Photograph from an automated digital microscope: urine filter membrane, 4× objective.
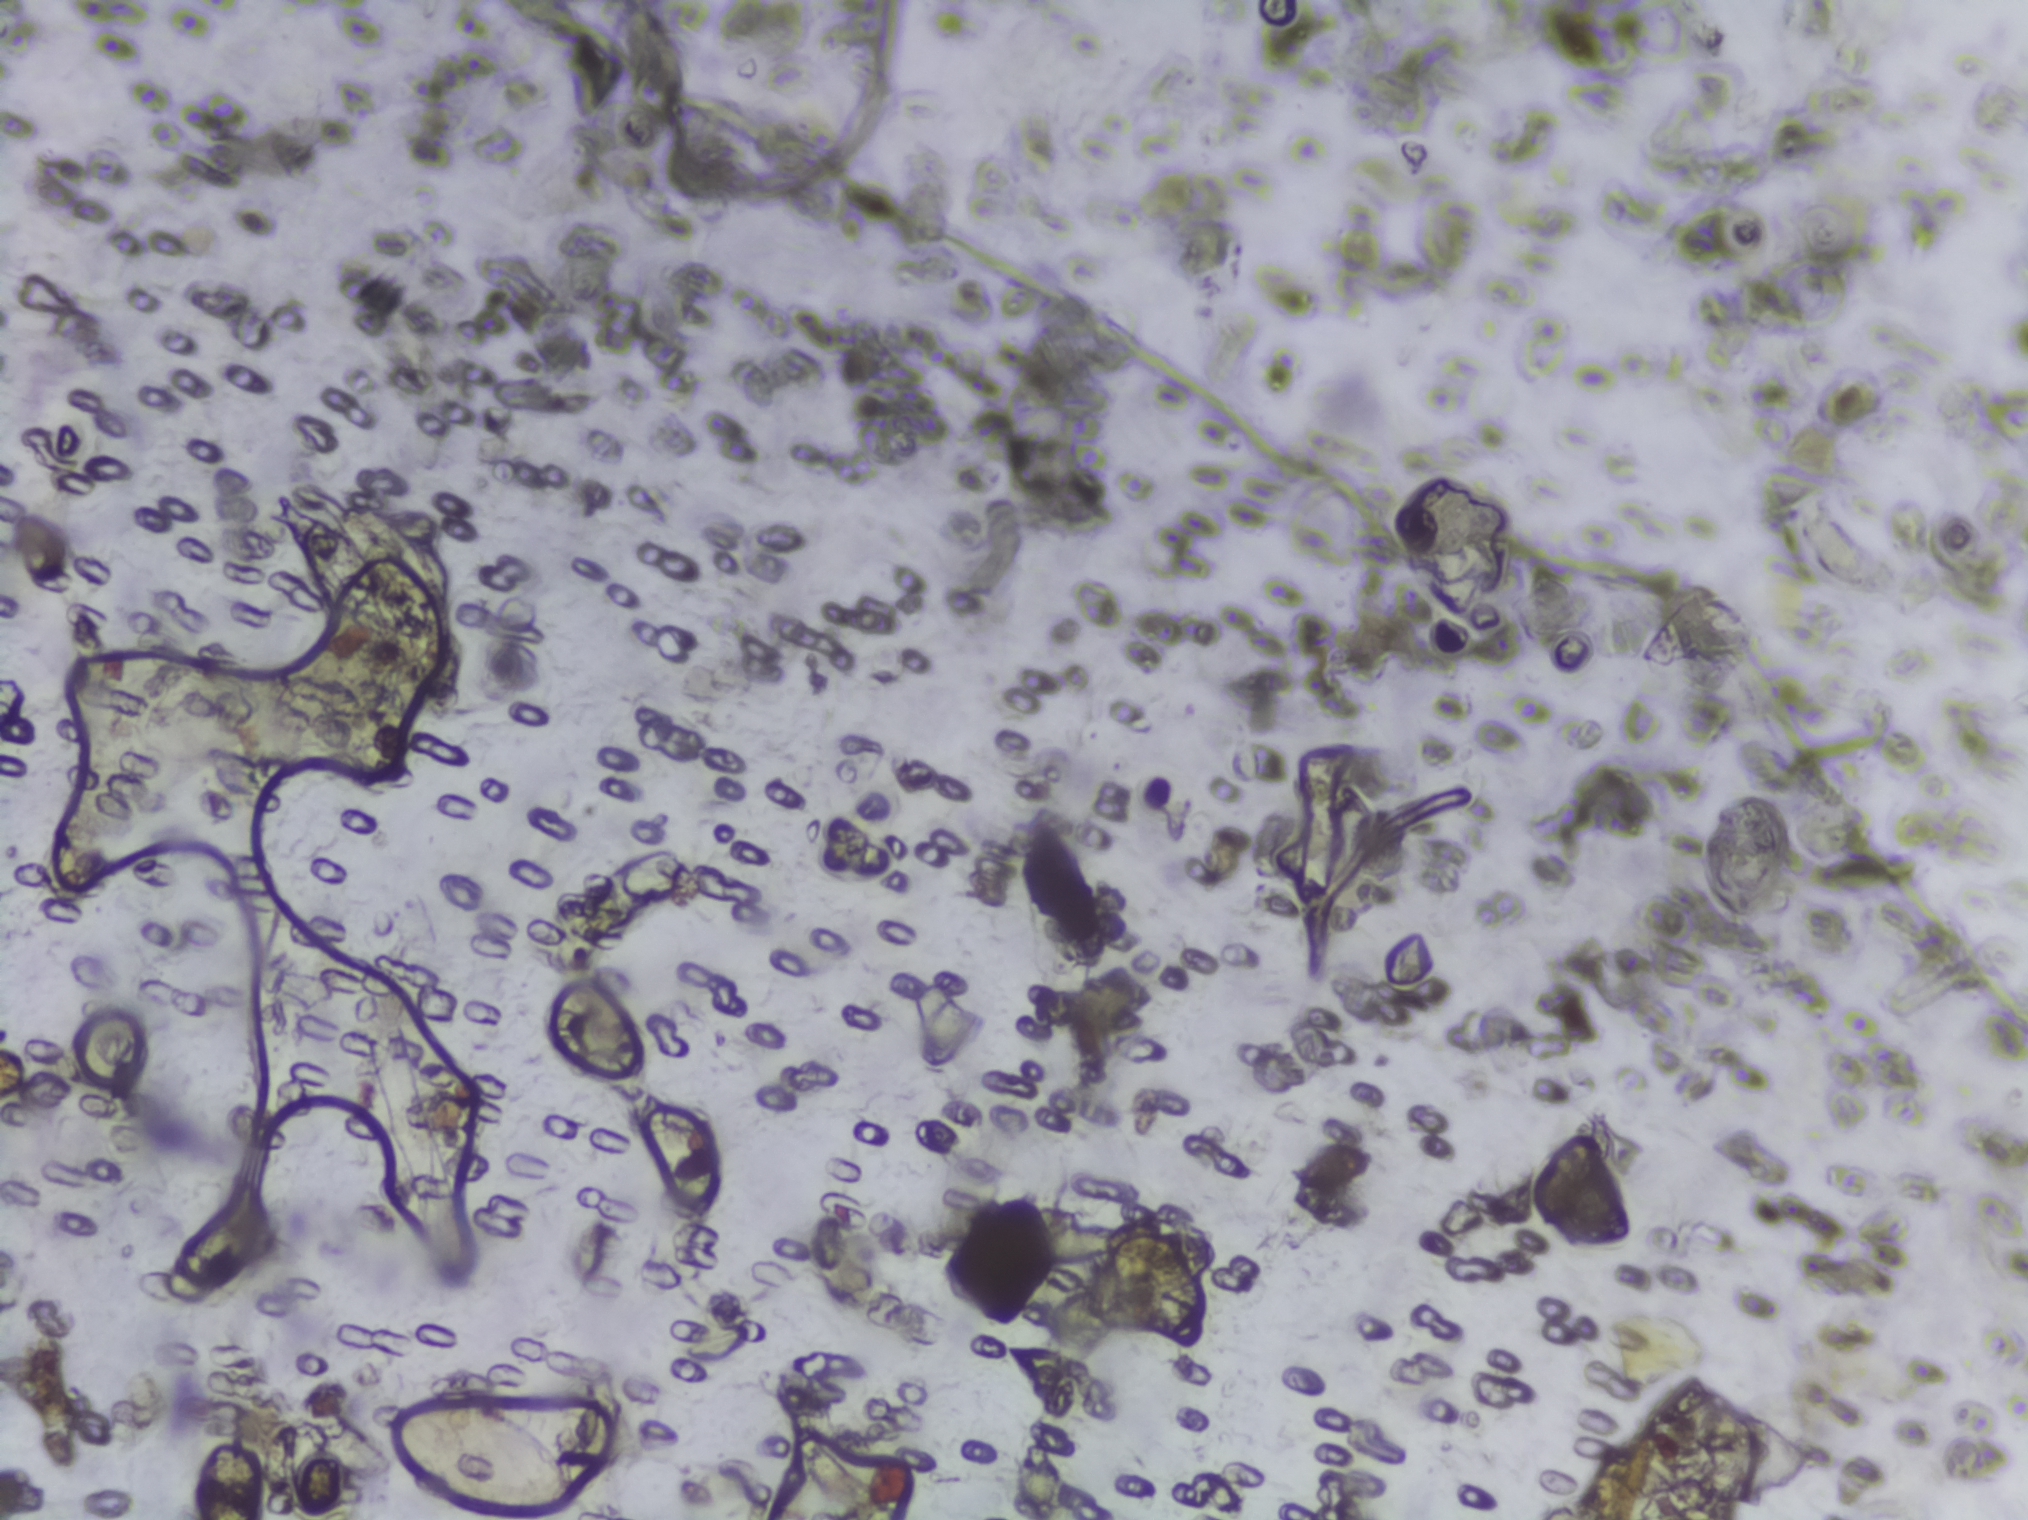
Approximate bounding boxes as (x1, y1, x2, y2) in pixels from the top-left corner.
One area of this image is outlined as Schistosoma eggs: (389, 1403, 579, 1516). A single outlined area may contain several eggs.